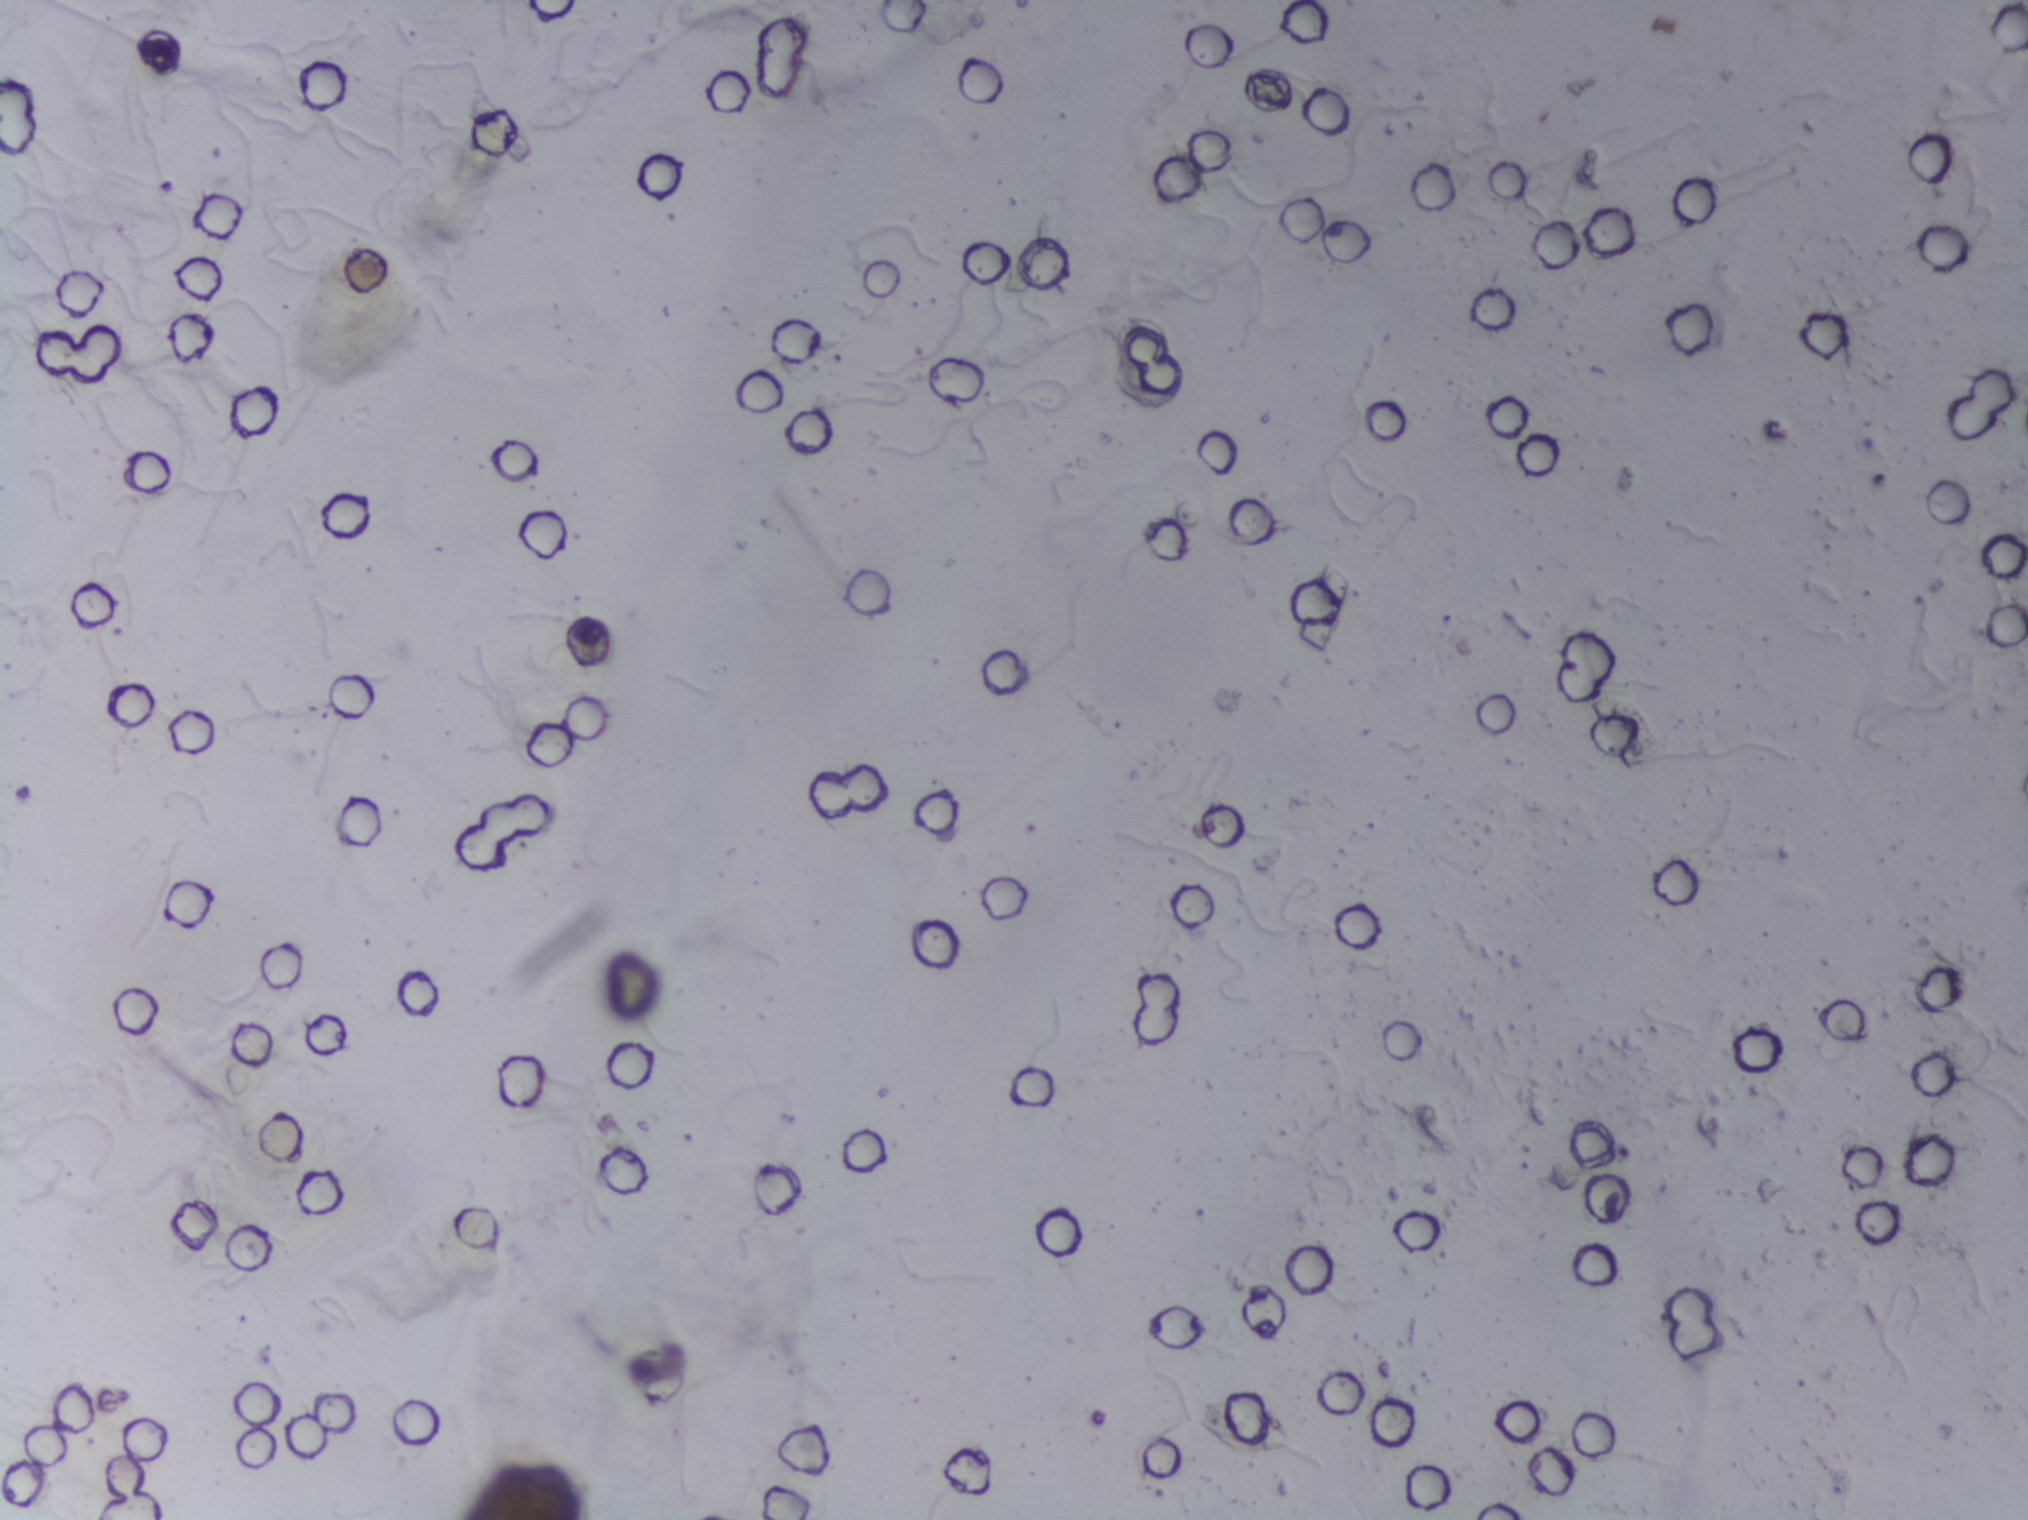
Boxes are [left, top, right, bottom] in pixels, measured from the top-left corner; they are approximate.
No Schistosoma egg is outlined in this image's expert annotation.
One field of view of a urine filter membrane, 4× objective, 2028 × 1520 pixels.